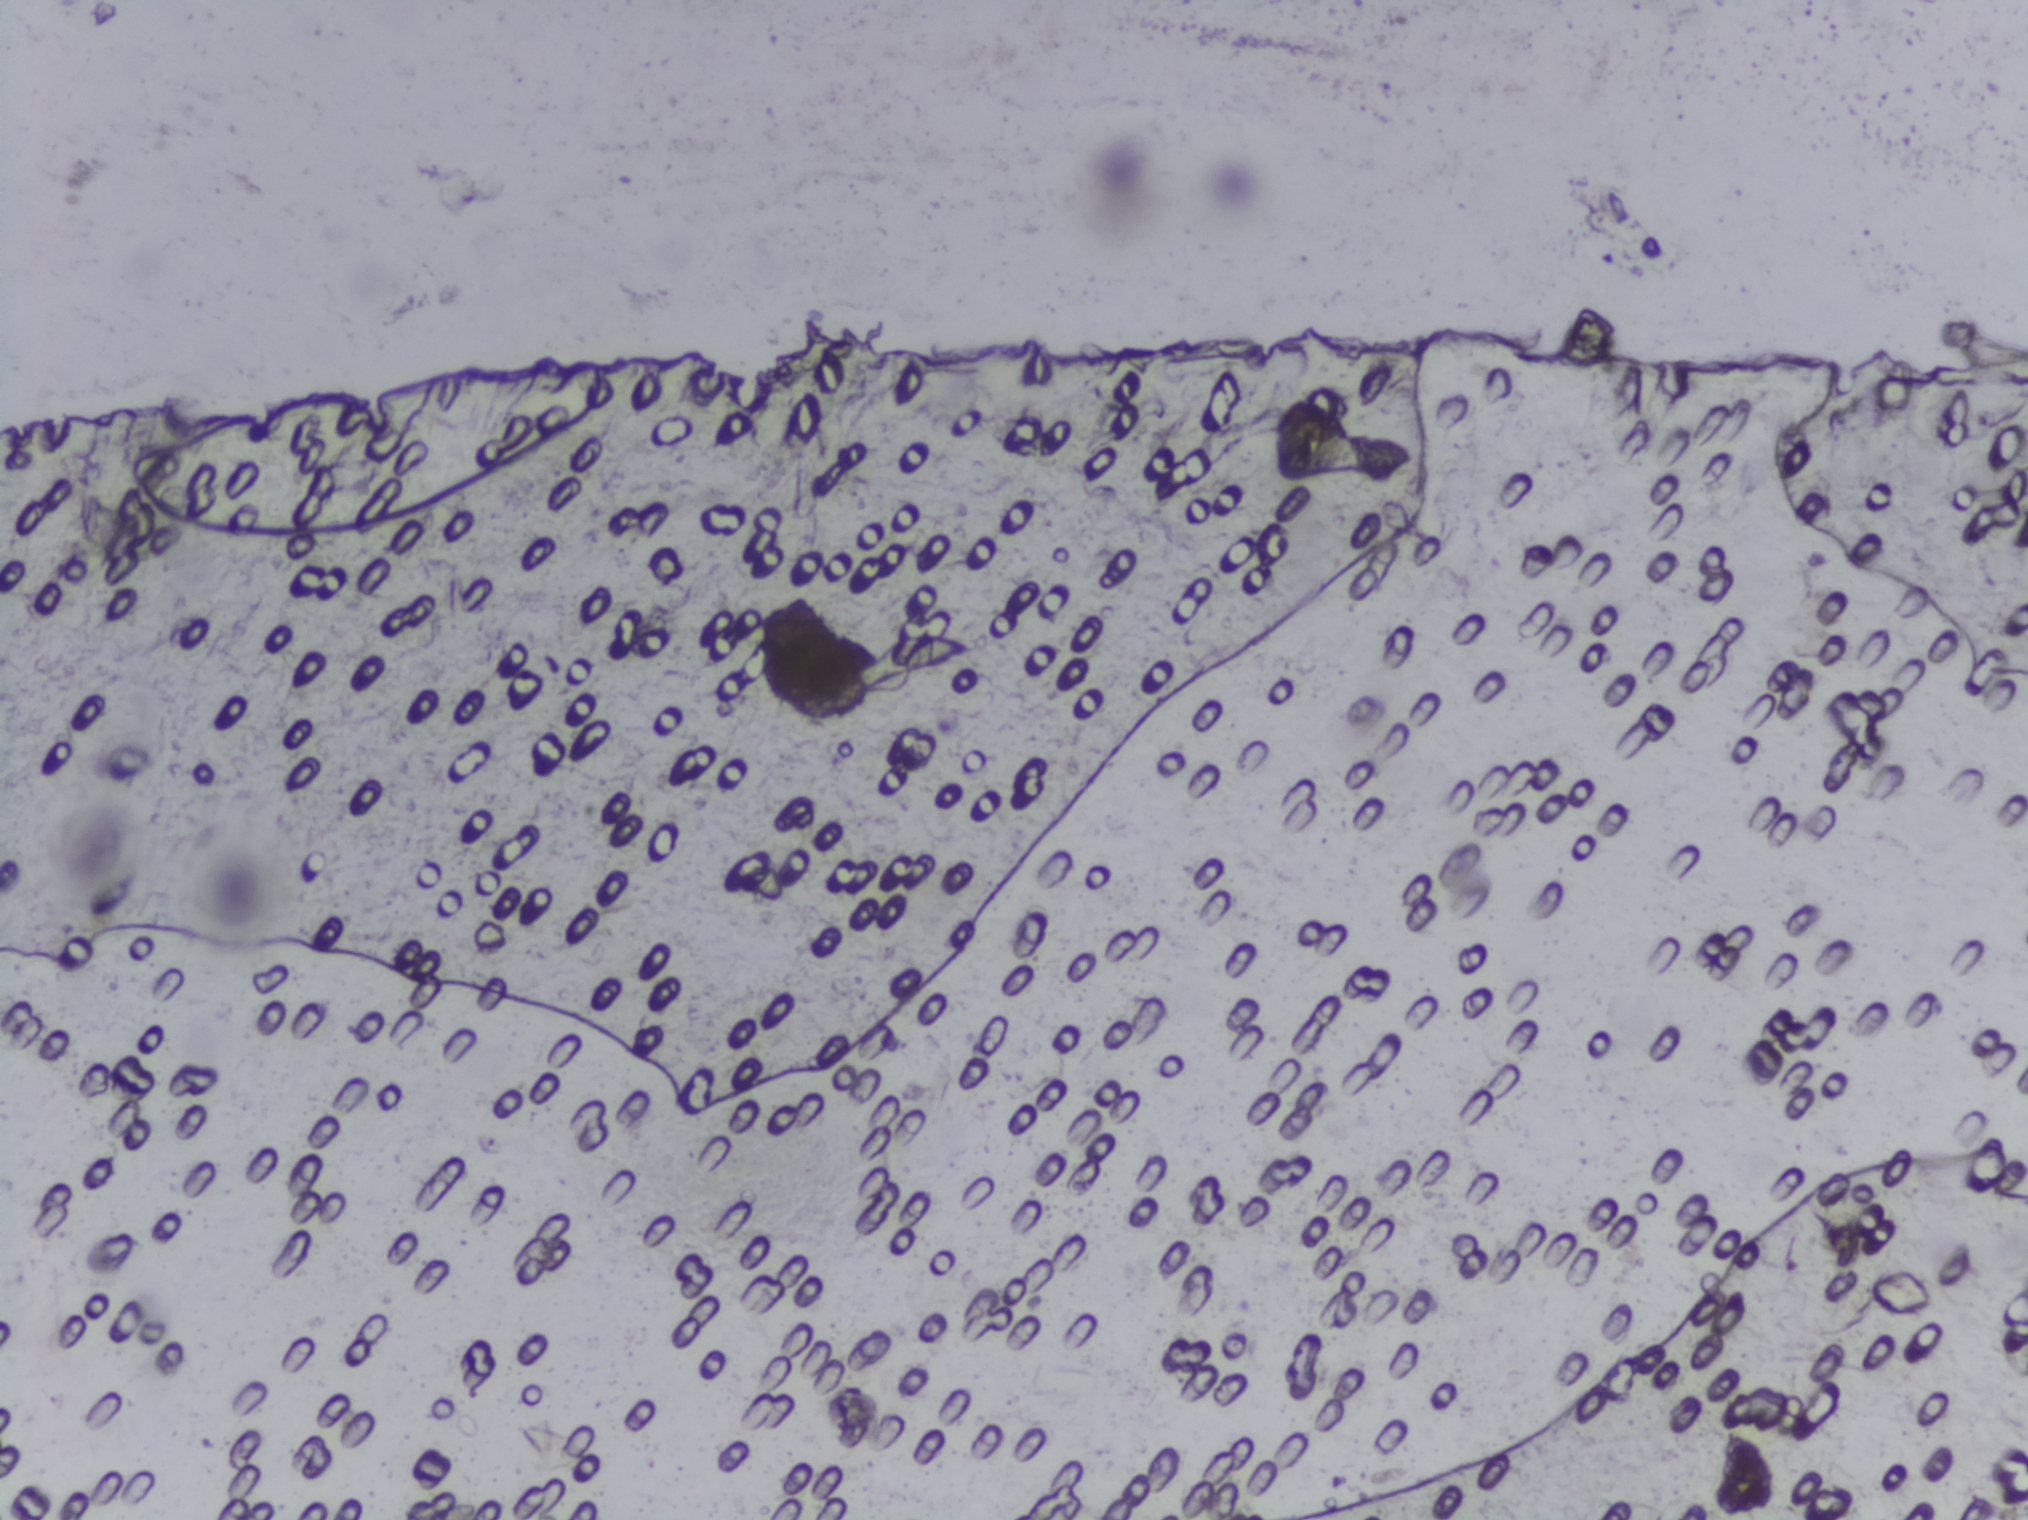
Urine filtration membrane under a 4× objective, photographed by an automated digital microscope. The image covers about 1.5 × 1.1 mm of the membrane.
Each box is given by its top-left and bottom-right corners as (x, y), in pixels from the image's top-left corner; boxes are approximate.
The expert annotation marks no Schistosoma egg in this field of view.